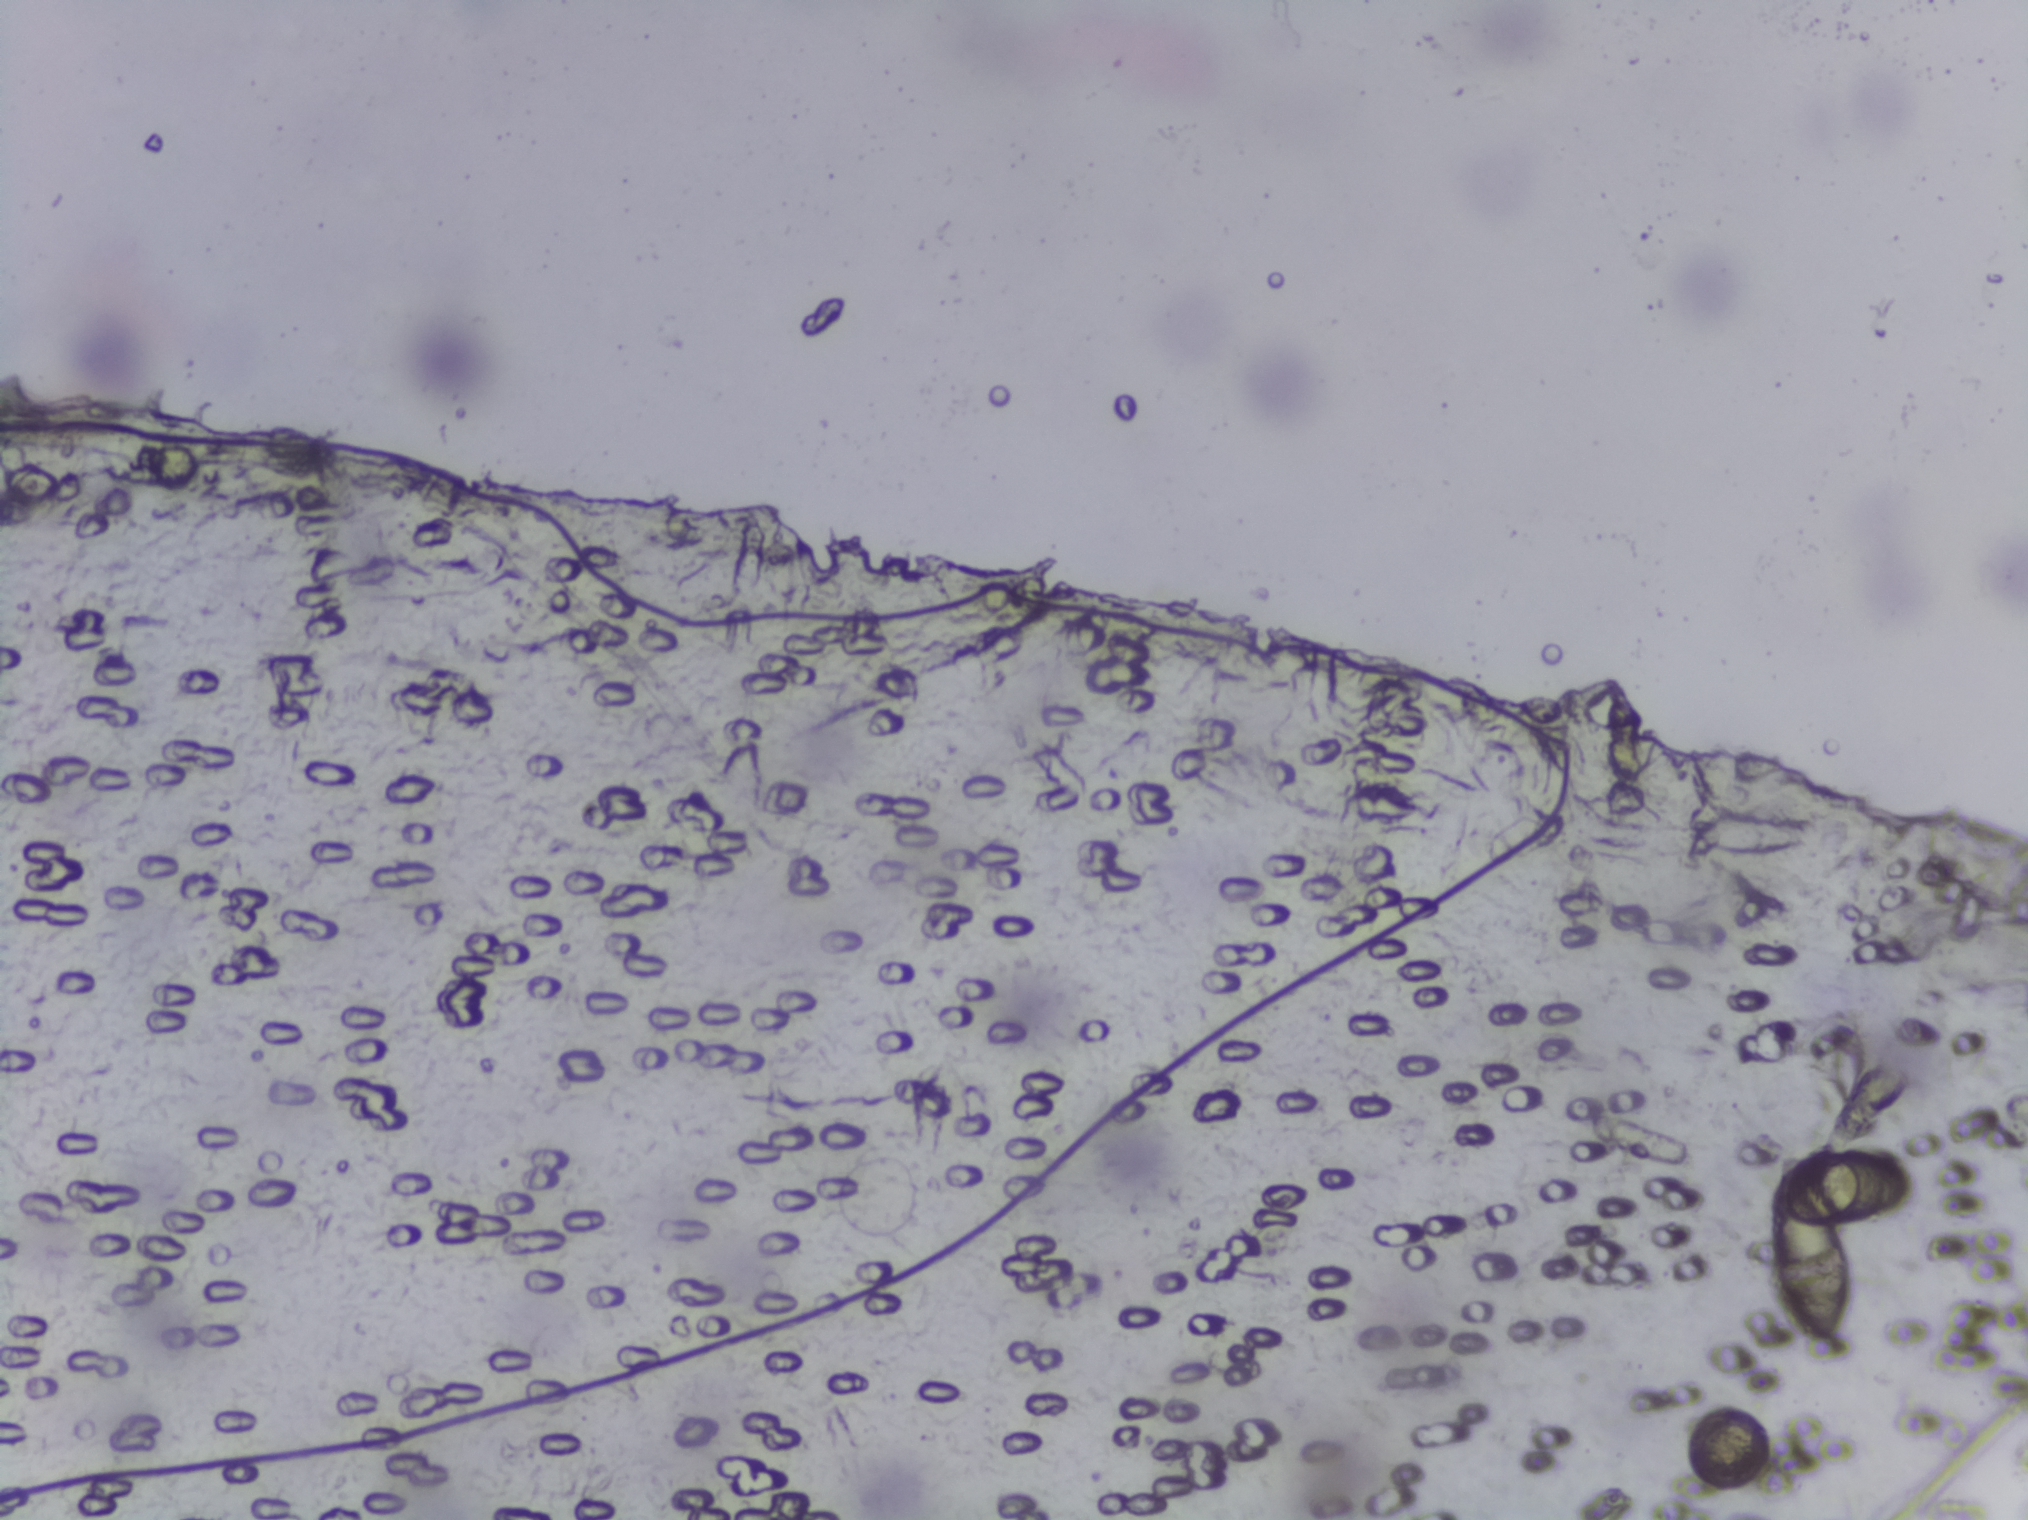
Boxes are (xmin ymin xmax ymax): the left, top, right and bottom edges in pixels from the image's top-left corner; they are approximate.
Schistosoma eggs, outlined areas: (xmin=1769 ymin=1146 xmax=1912 ymax=1356). A single outlined area may contain several eggs. Any one outlined egg may, rarely, be S. mansoni rather than S. haematobium.
One field of view of a urine filter membrane, 4× objective, 2028 × 1520 pixels.